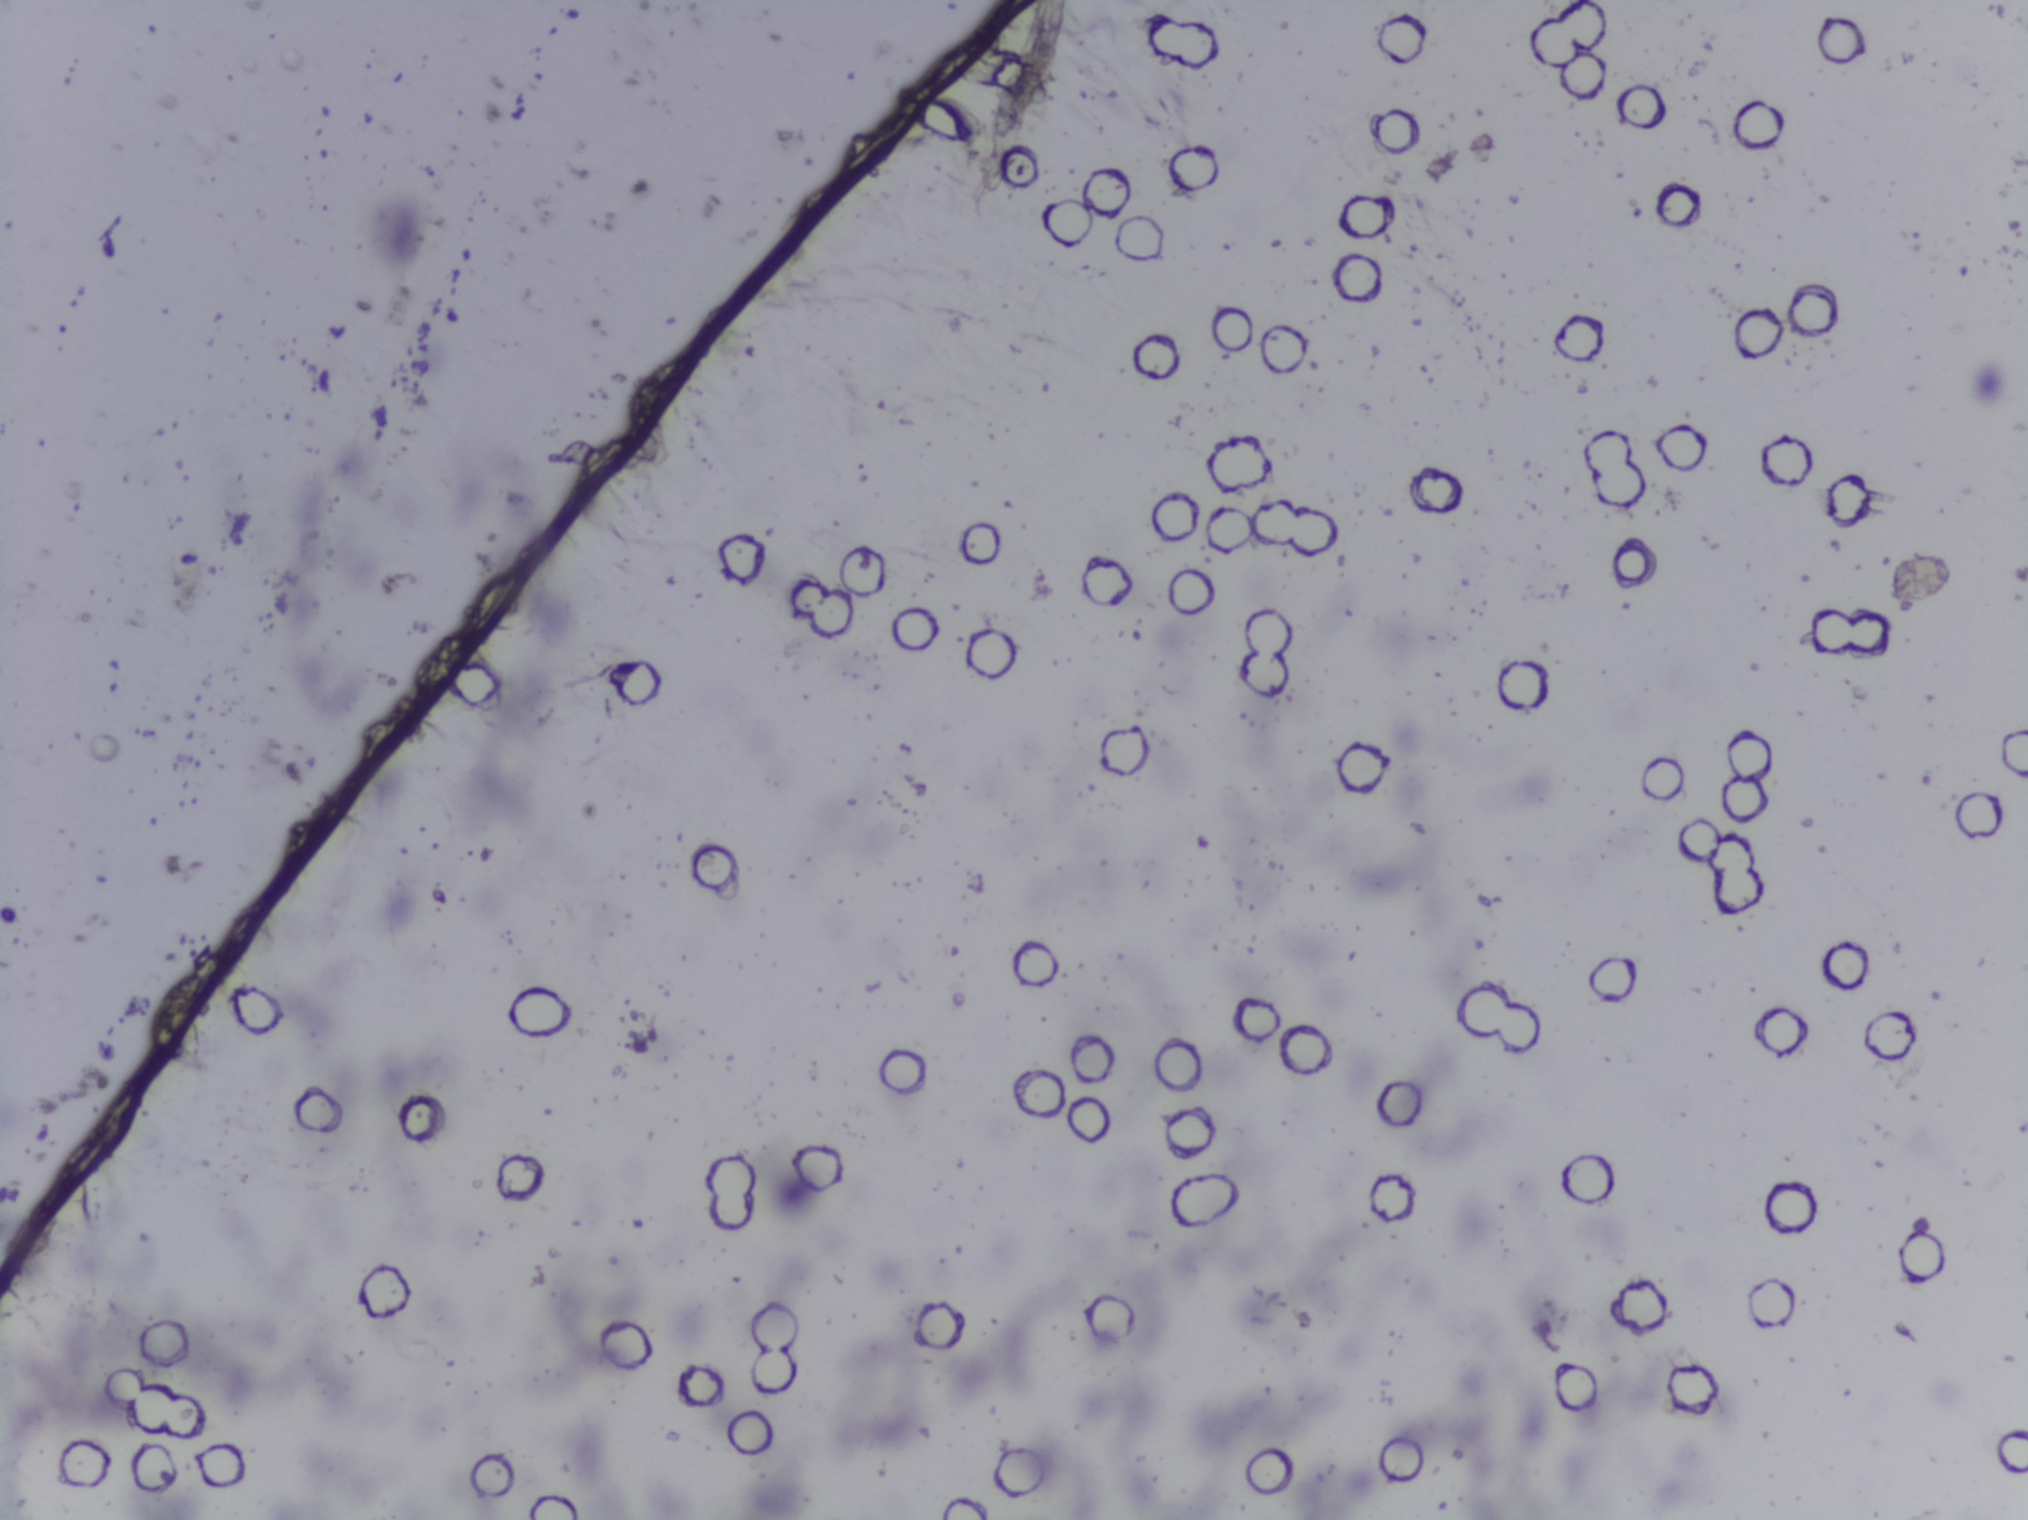
One field of view of a urine filter membrane, 4× objective, 2028 × 1520 pixels.
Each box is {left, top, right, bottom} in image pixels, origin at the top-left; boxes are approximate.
No Schistosoma egg is outlined in this image's expert annotation.